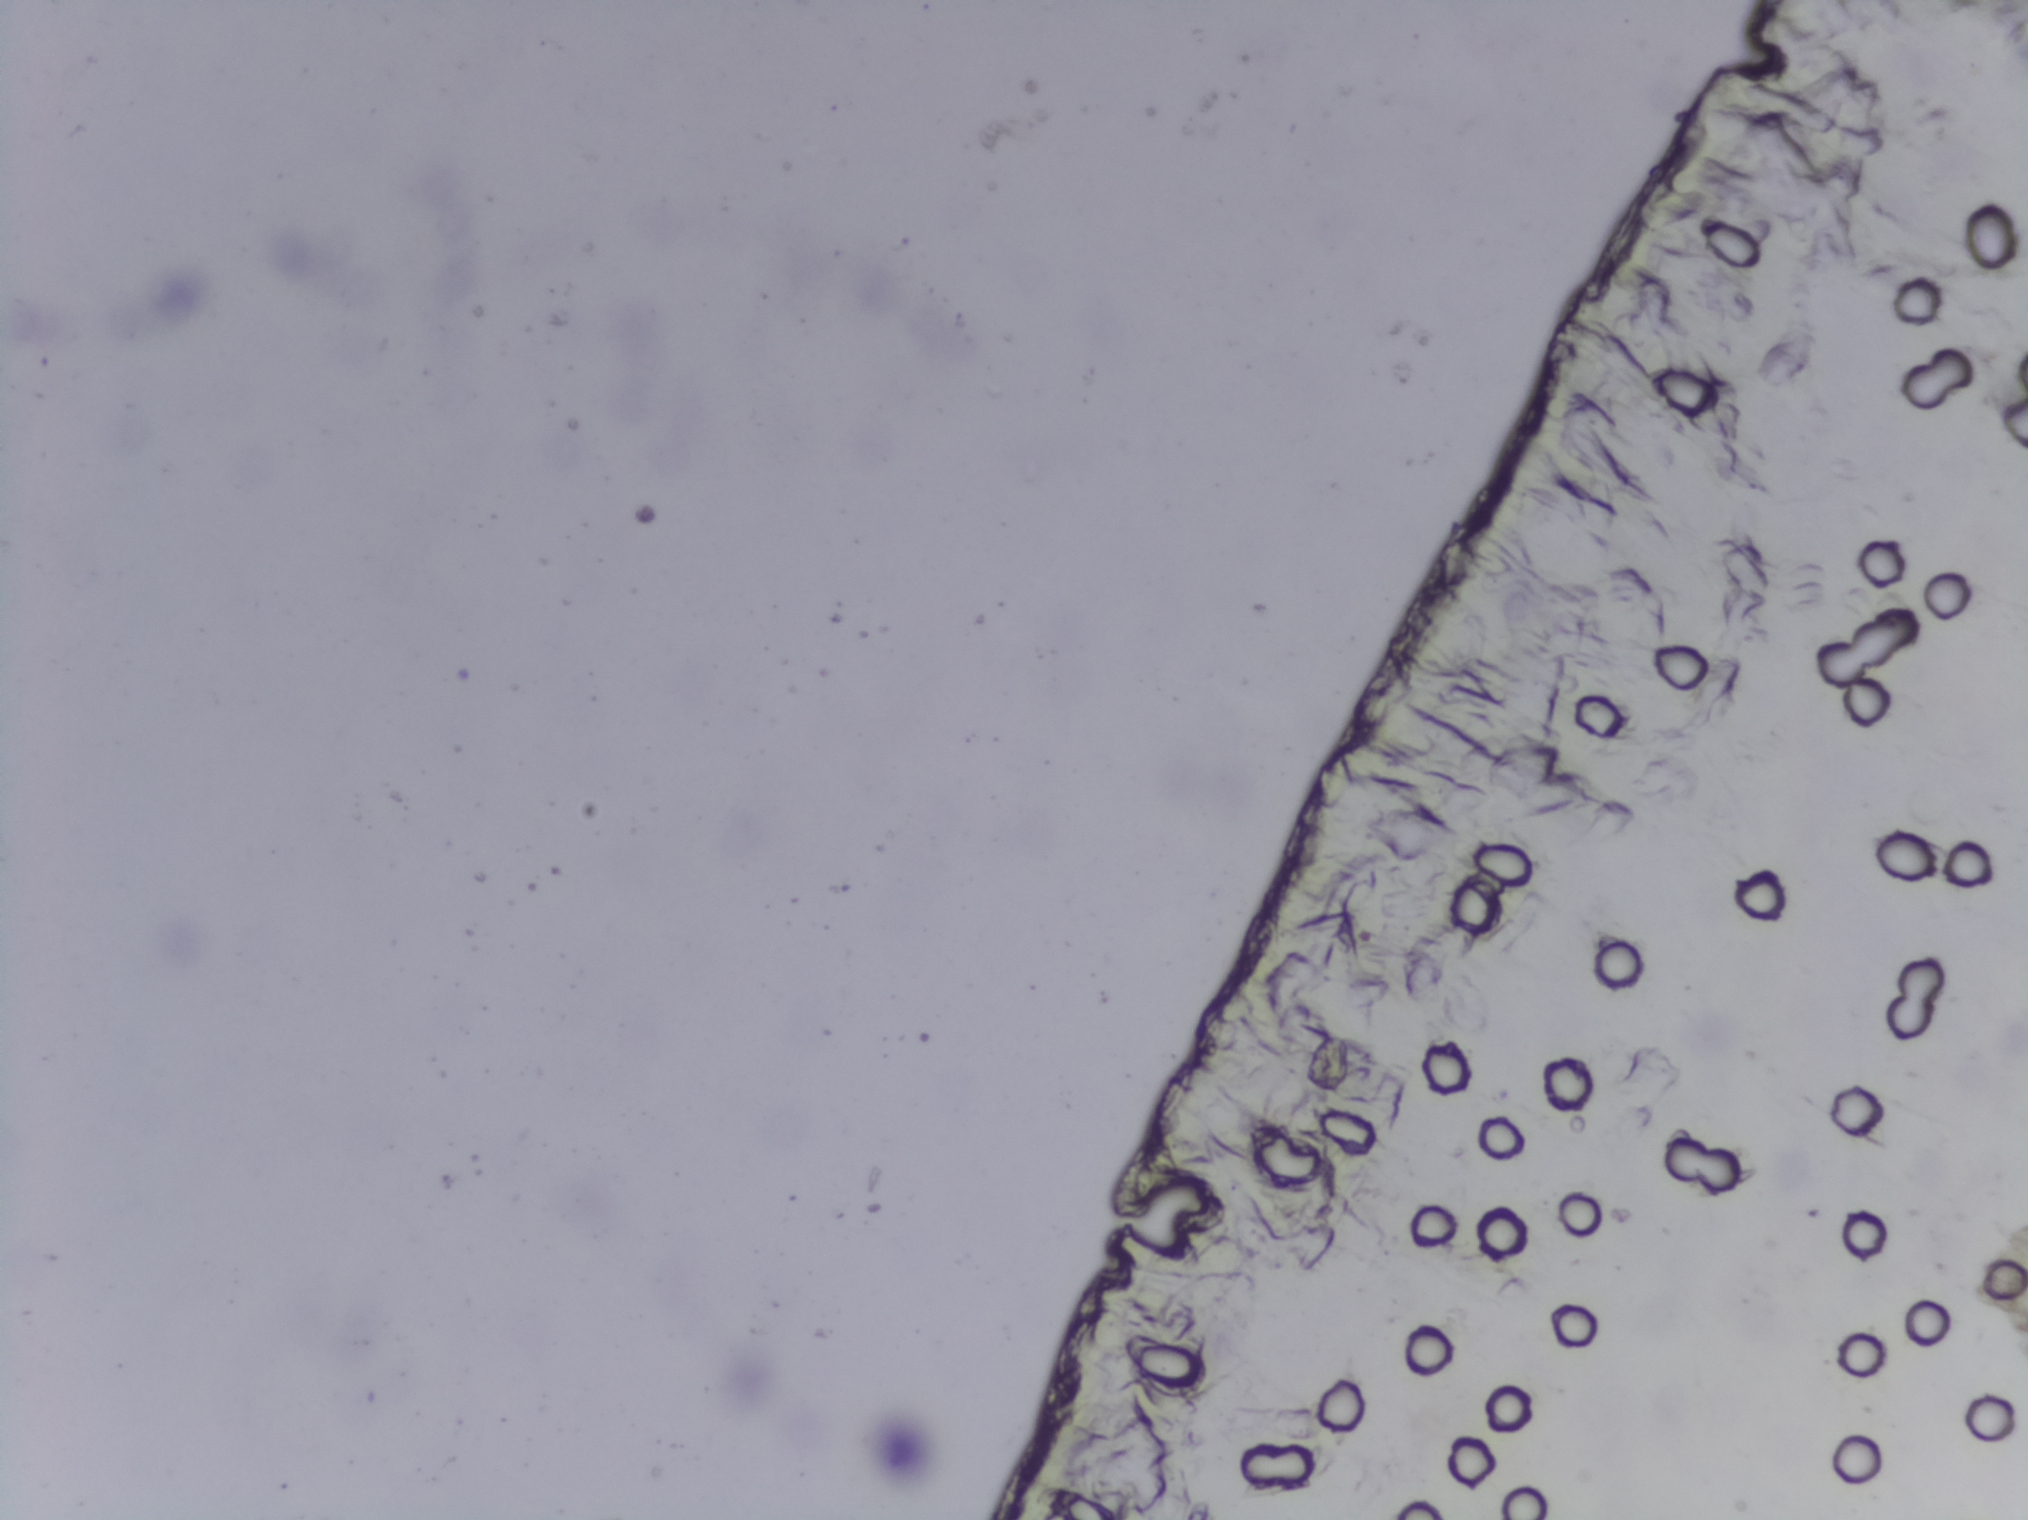
Photograph from an automated digital microscope: urine filter membrane, 4× objective.
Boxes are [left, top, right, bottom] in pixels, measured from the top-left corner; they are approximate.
The expert annotation outlines no Schistosoma egg in this image.